Urine filtration membrane under a 4× objective, photographed by an automated digital microscope.
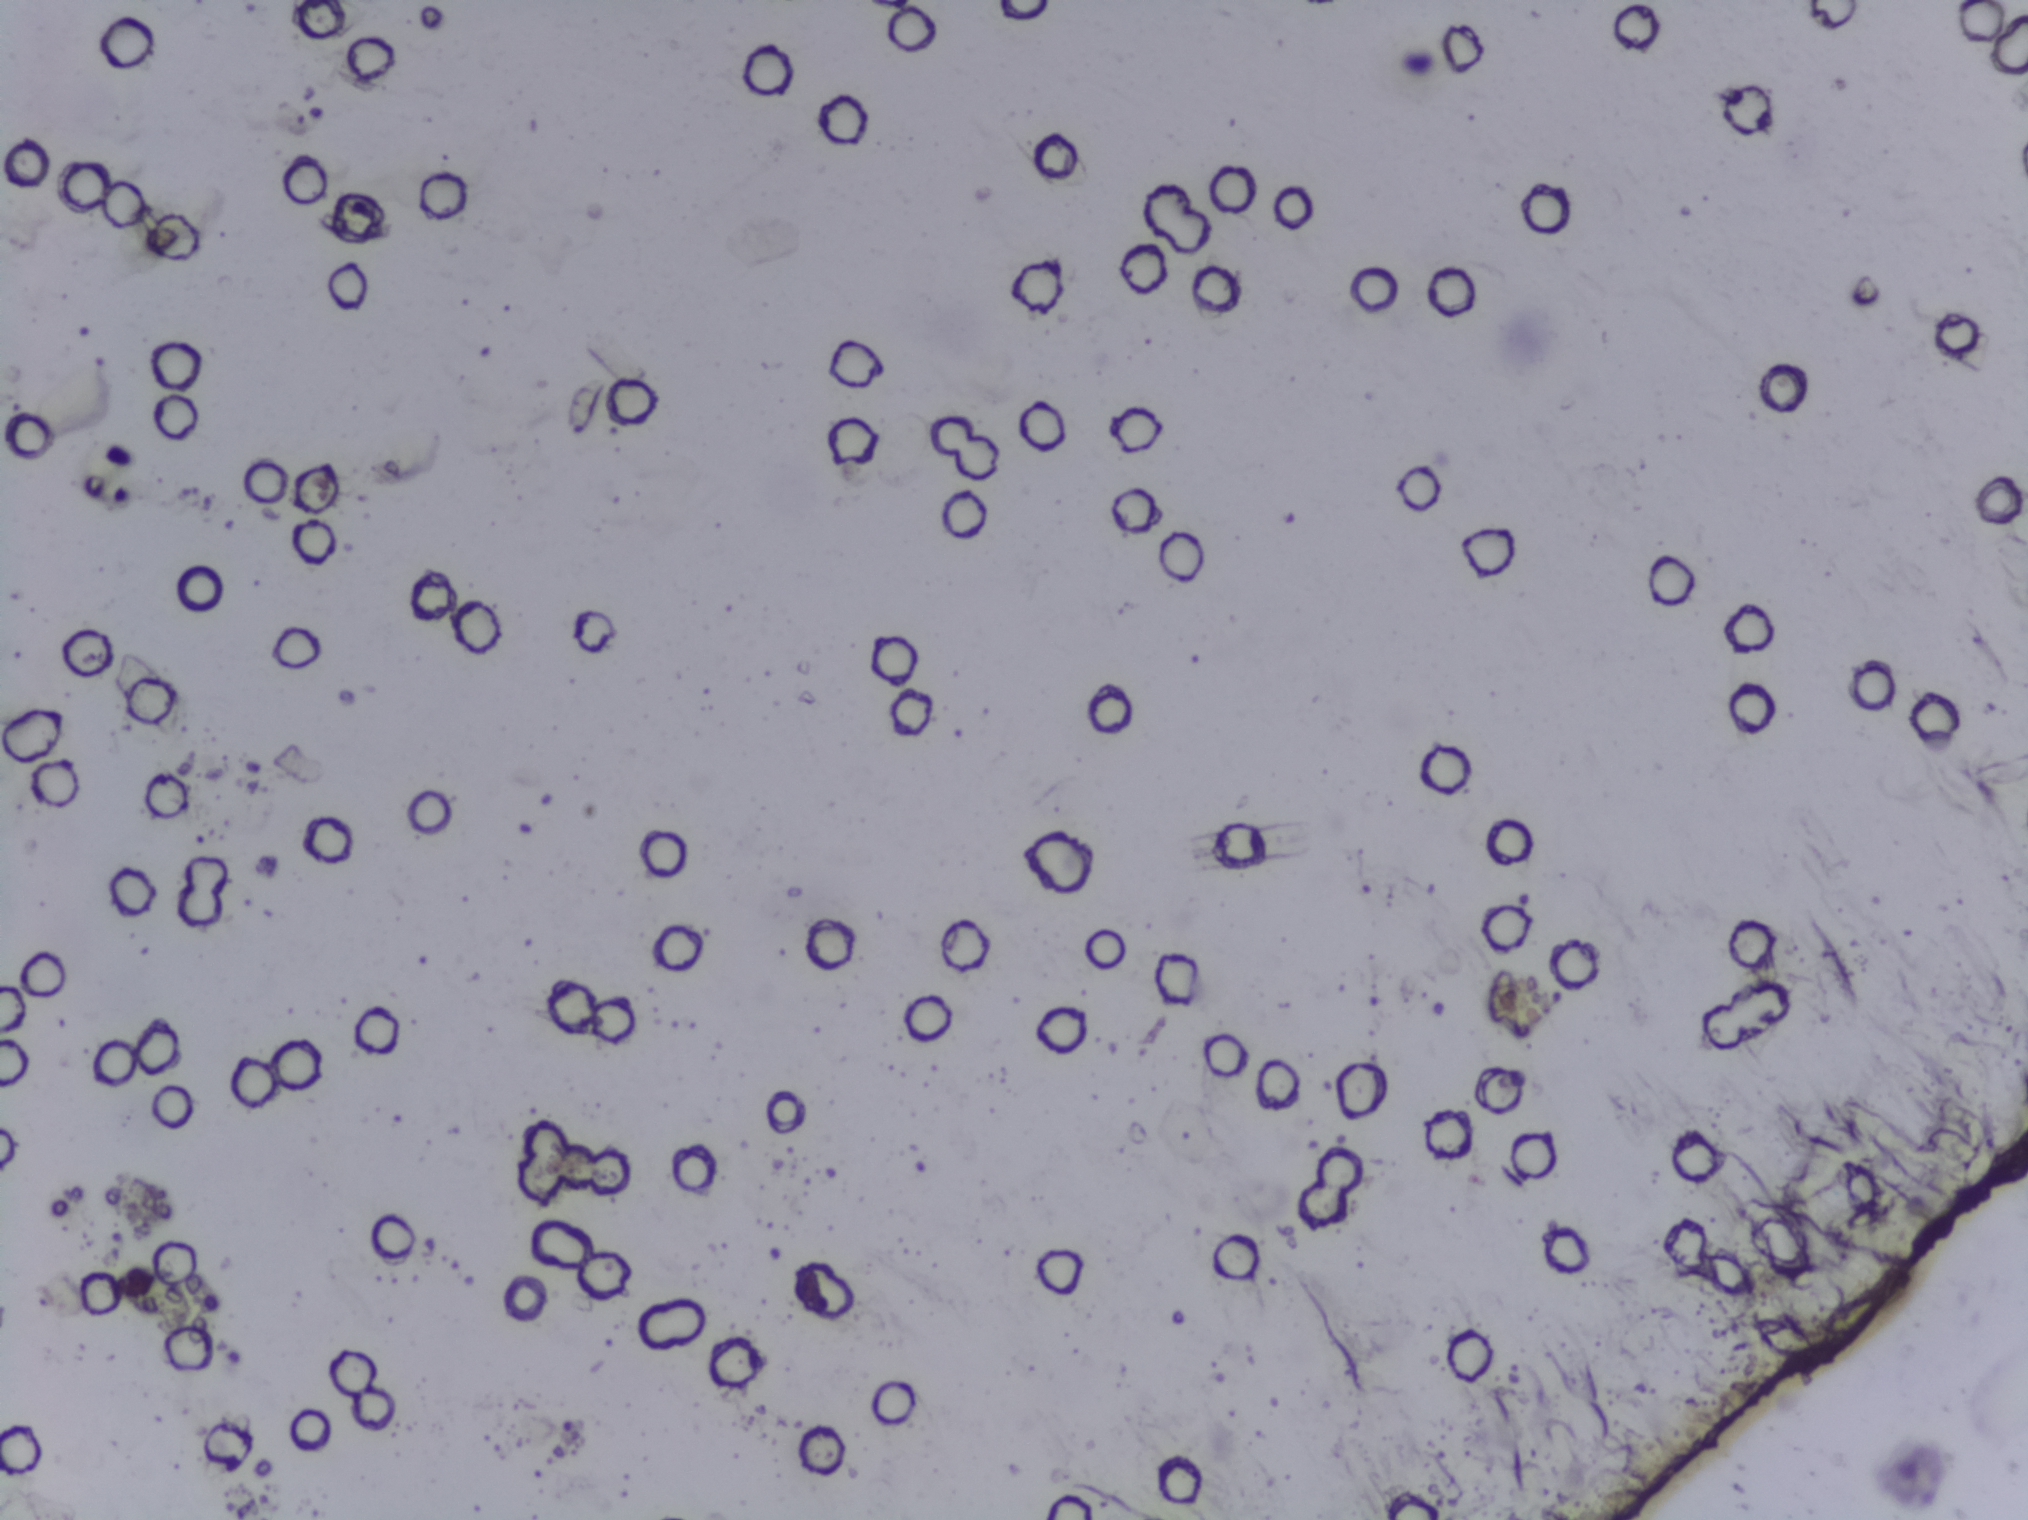
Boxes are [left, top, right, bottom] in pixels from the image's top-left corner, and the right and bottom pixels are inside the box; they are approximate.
The expert annotation marks no Schistosoma egg in this field of view.